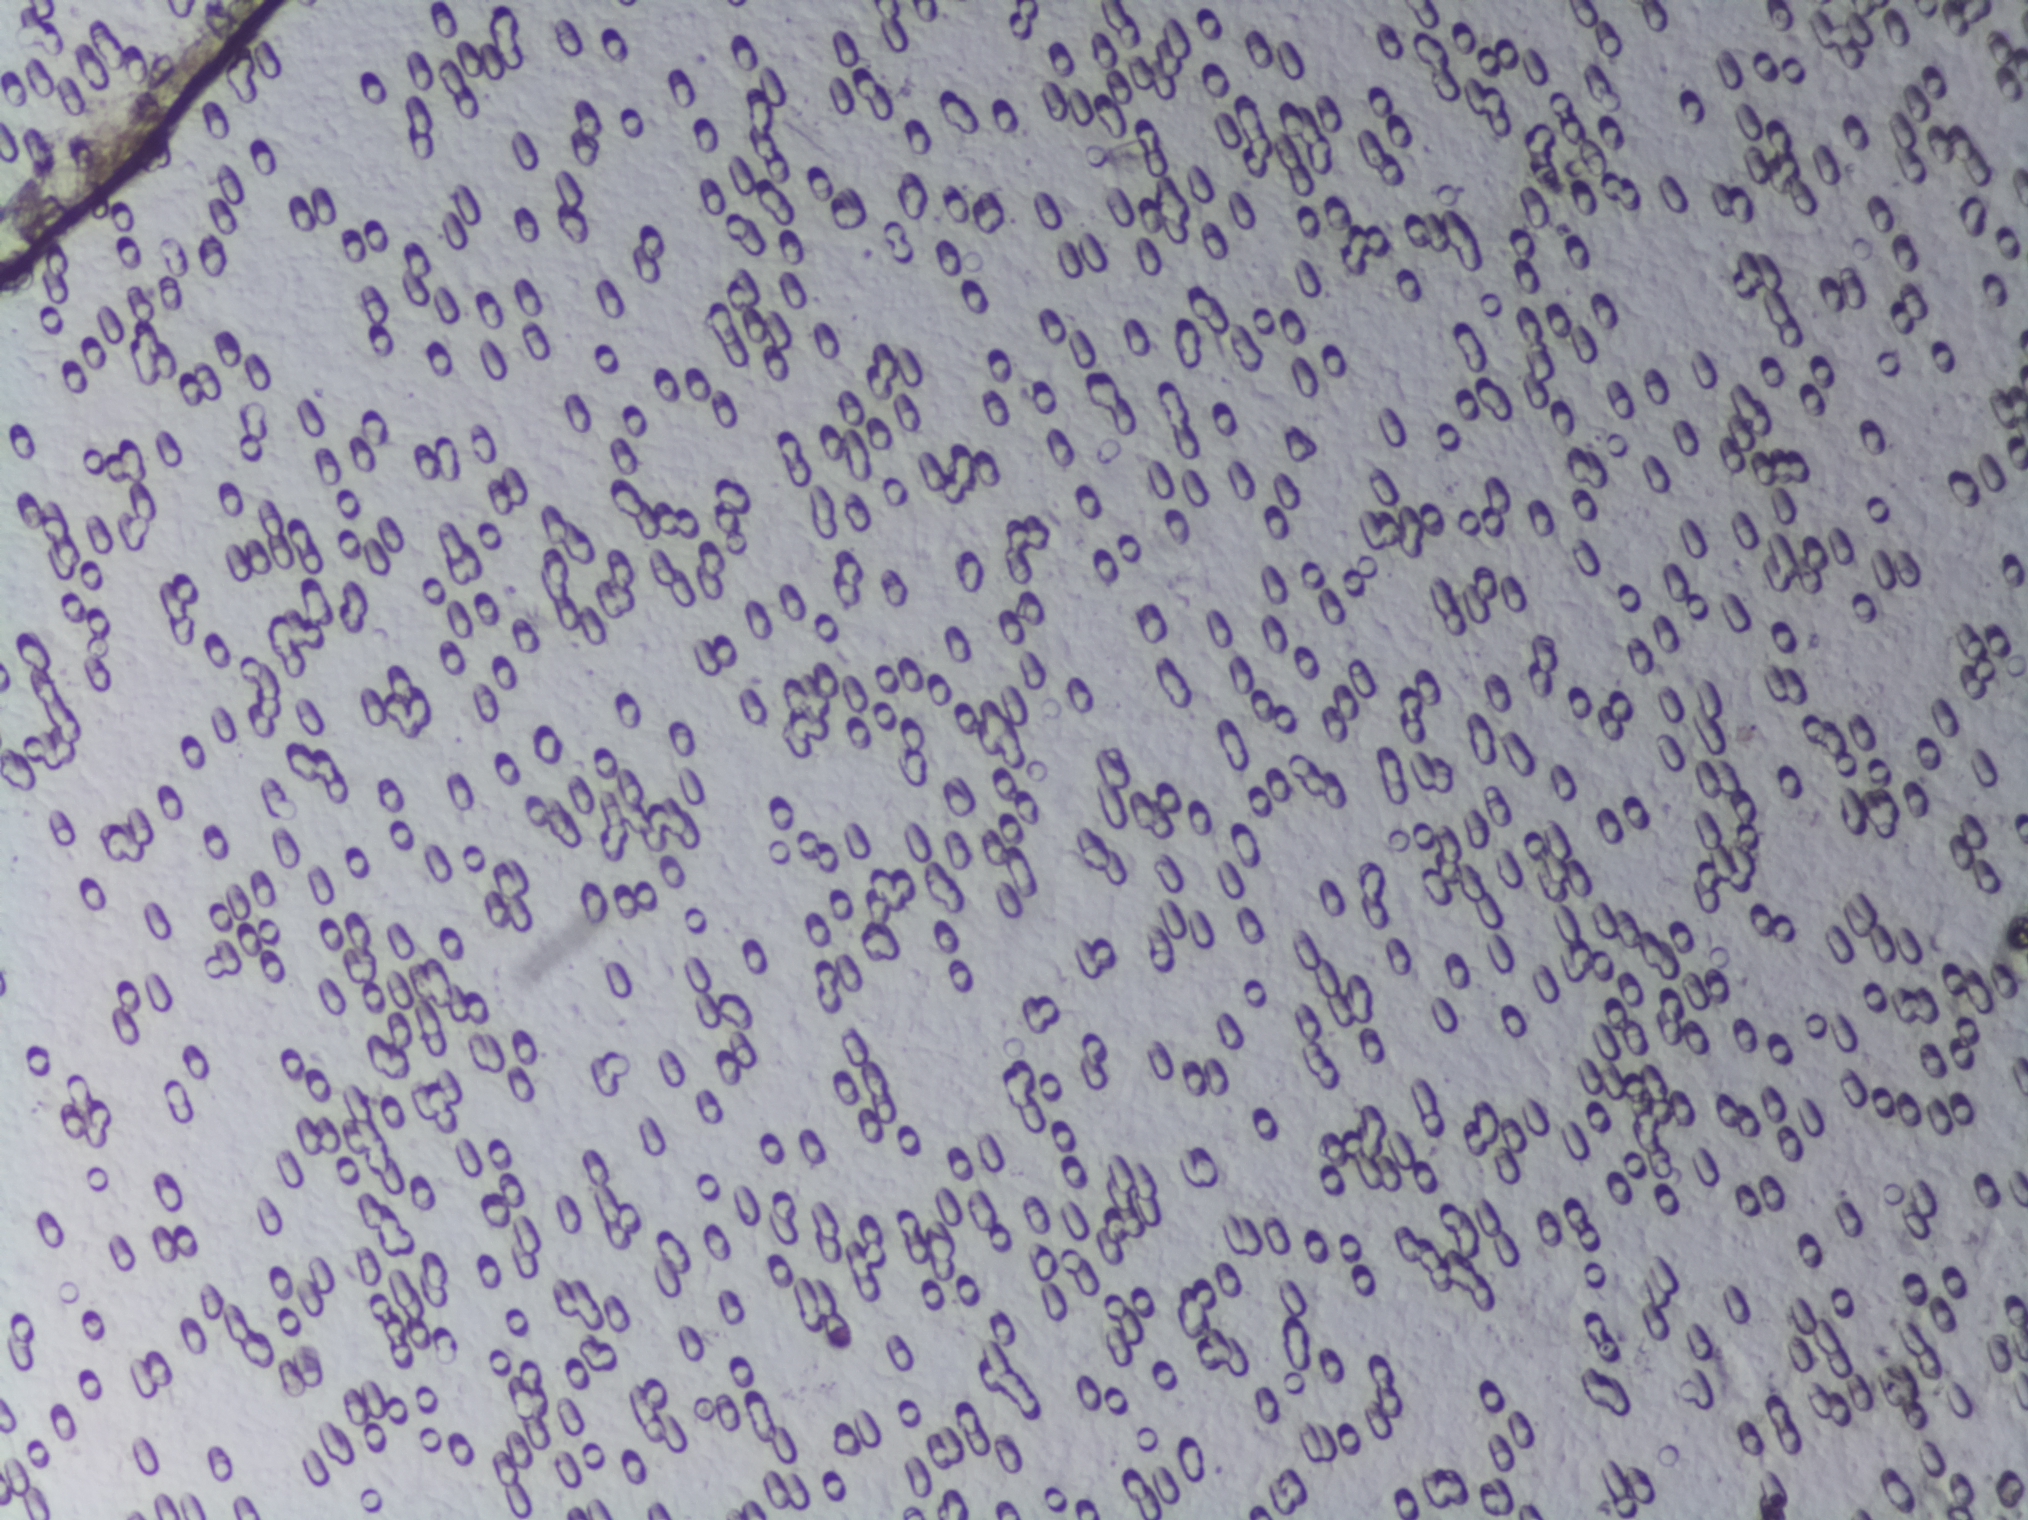
One field of view of a urine filter membrane, 4× objective, 2028 × 1520 pixels.
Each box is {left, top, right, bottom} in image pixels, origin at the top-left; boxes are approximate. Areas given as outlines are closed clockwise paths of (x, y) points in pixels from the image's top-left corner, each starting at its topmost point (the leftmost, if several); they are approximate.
The expert annotation outlines no Schistosoma egg in this image.